Urine filtration membrane under a 4× objective, photographed by an automated digital microscope.
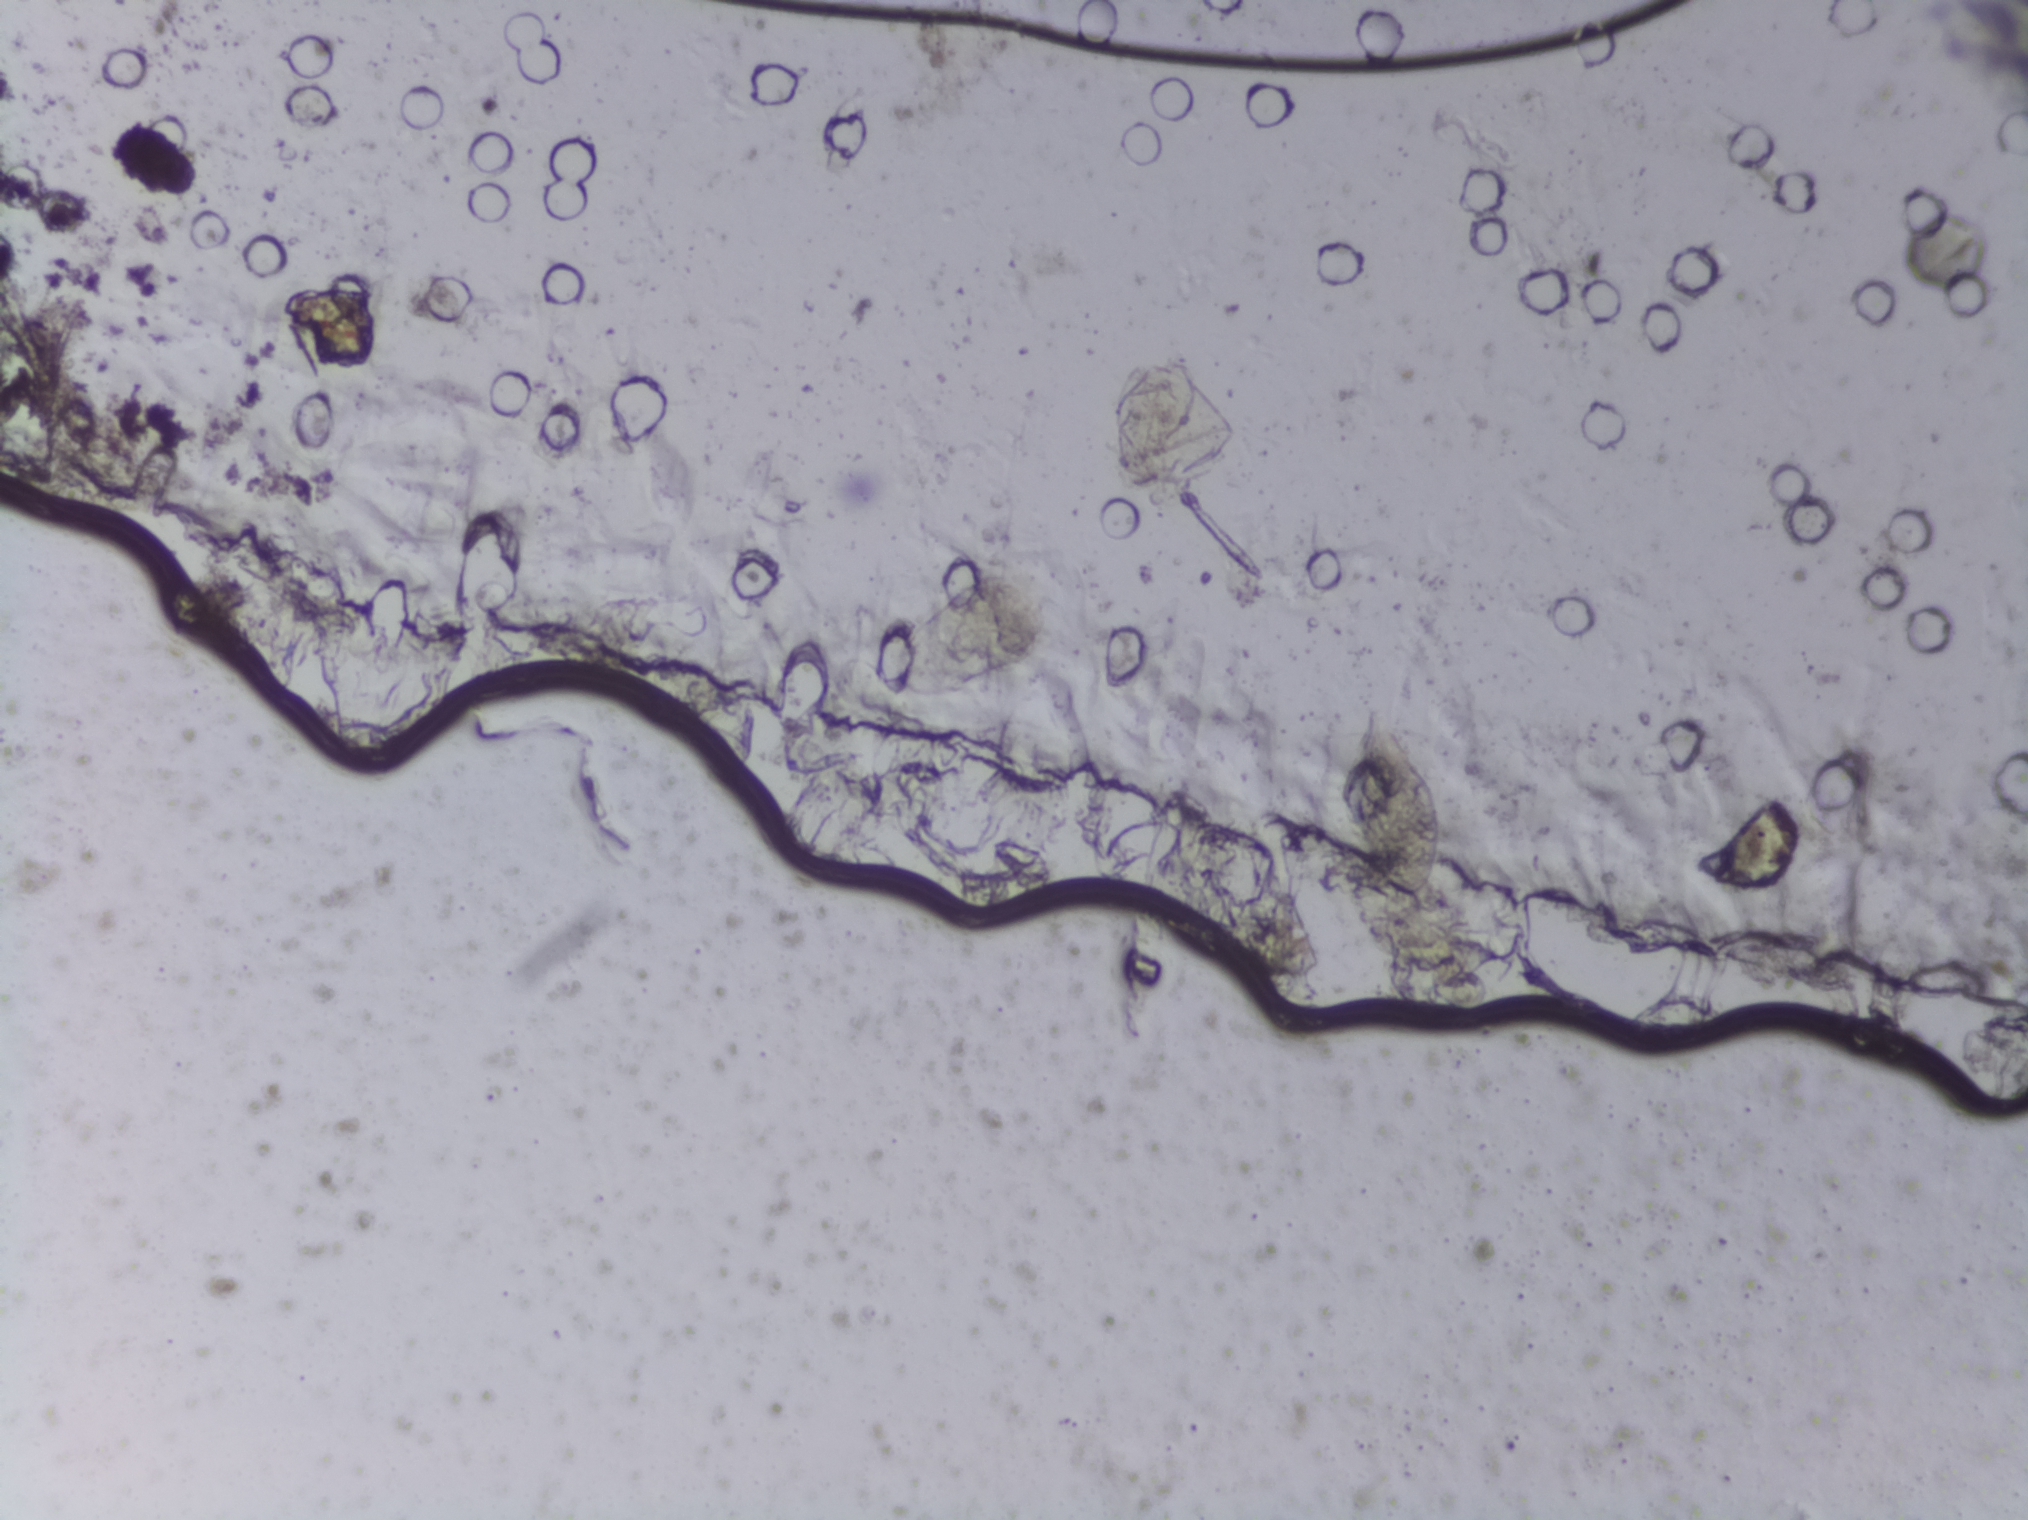
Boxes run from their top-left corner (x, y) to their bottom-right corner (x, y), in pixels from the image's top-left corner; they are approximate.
Findings: two areas outlined as Schistosoma eggs. Locations, left to right: (892, 572) to (1062, 698); (1351, 692) to (1440, 897). An outlined area can hold more than one egg.